One field of view of a urine filter membrane, 4× objective, 2028 × 1520 pixels.
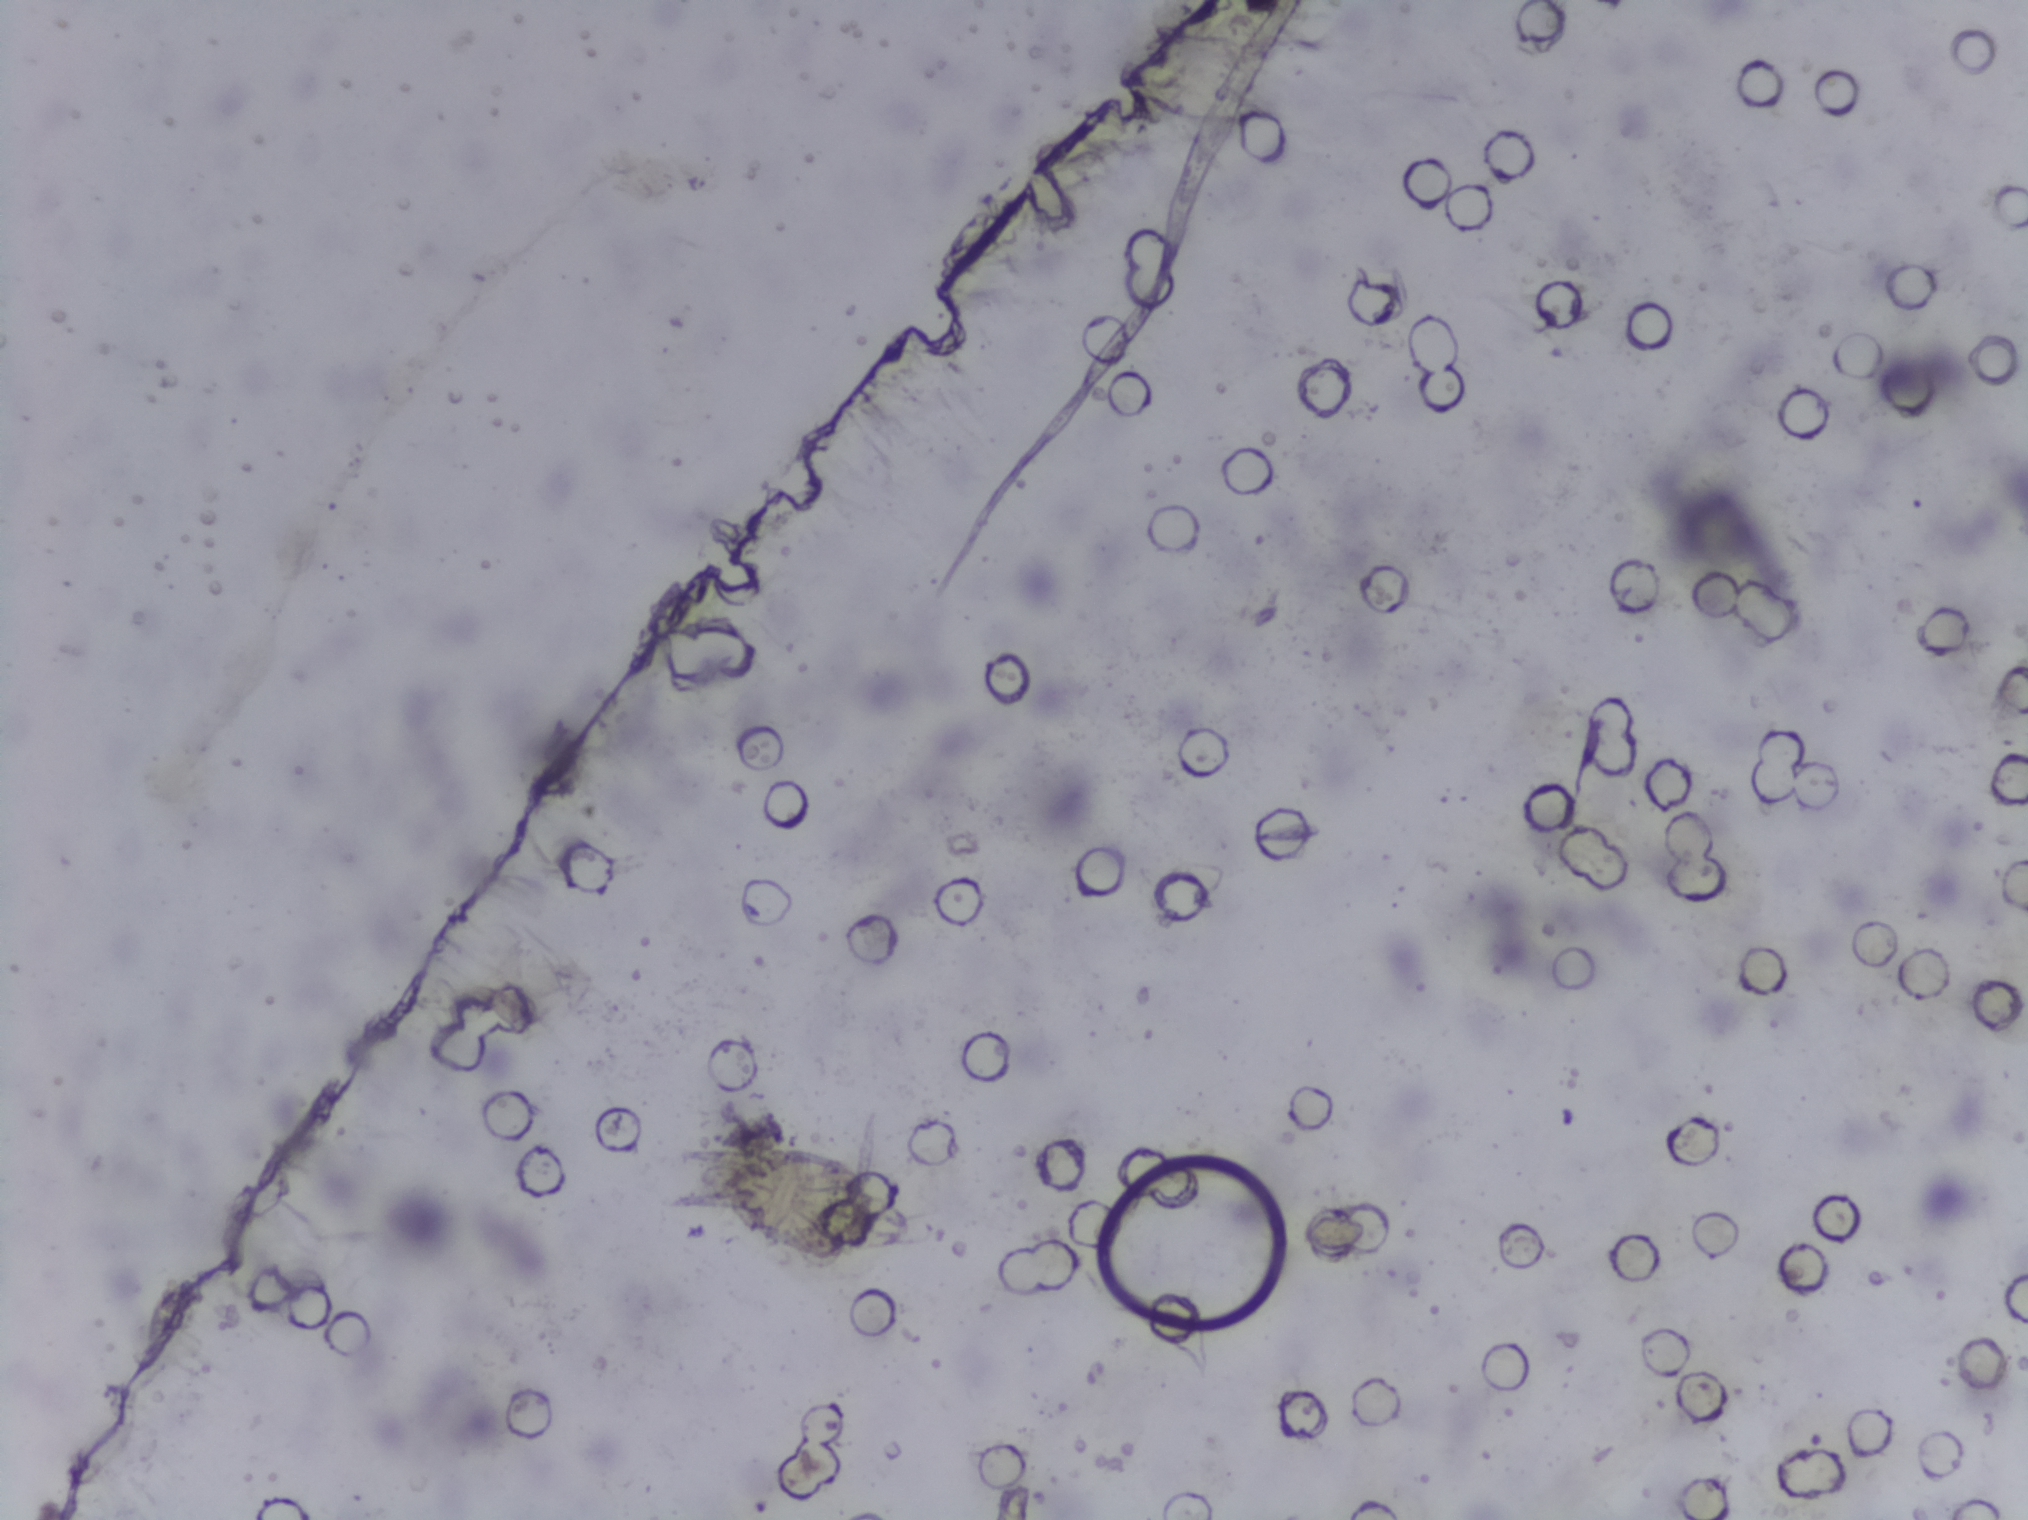
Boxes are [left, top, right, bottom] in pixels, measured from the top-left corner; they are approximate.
Schistosoma eggs are outlined in the expert annotation at [683, 1136, 932, 1270]. The marked pixels themselves, not the box around them, cover about 0.7% of the image. An outlined area can hold more than one egg.